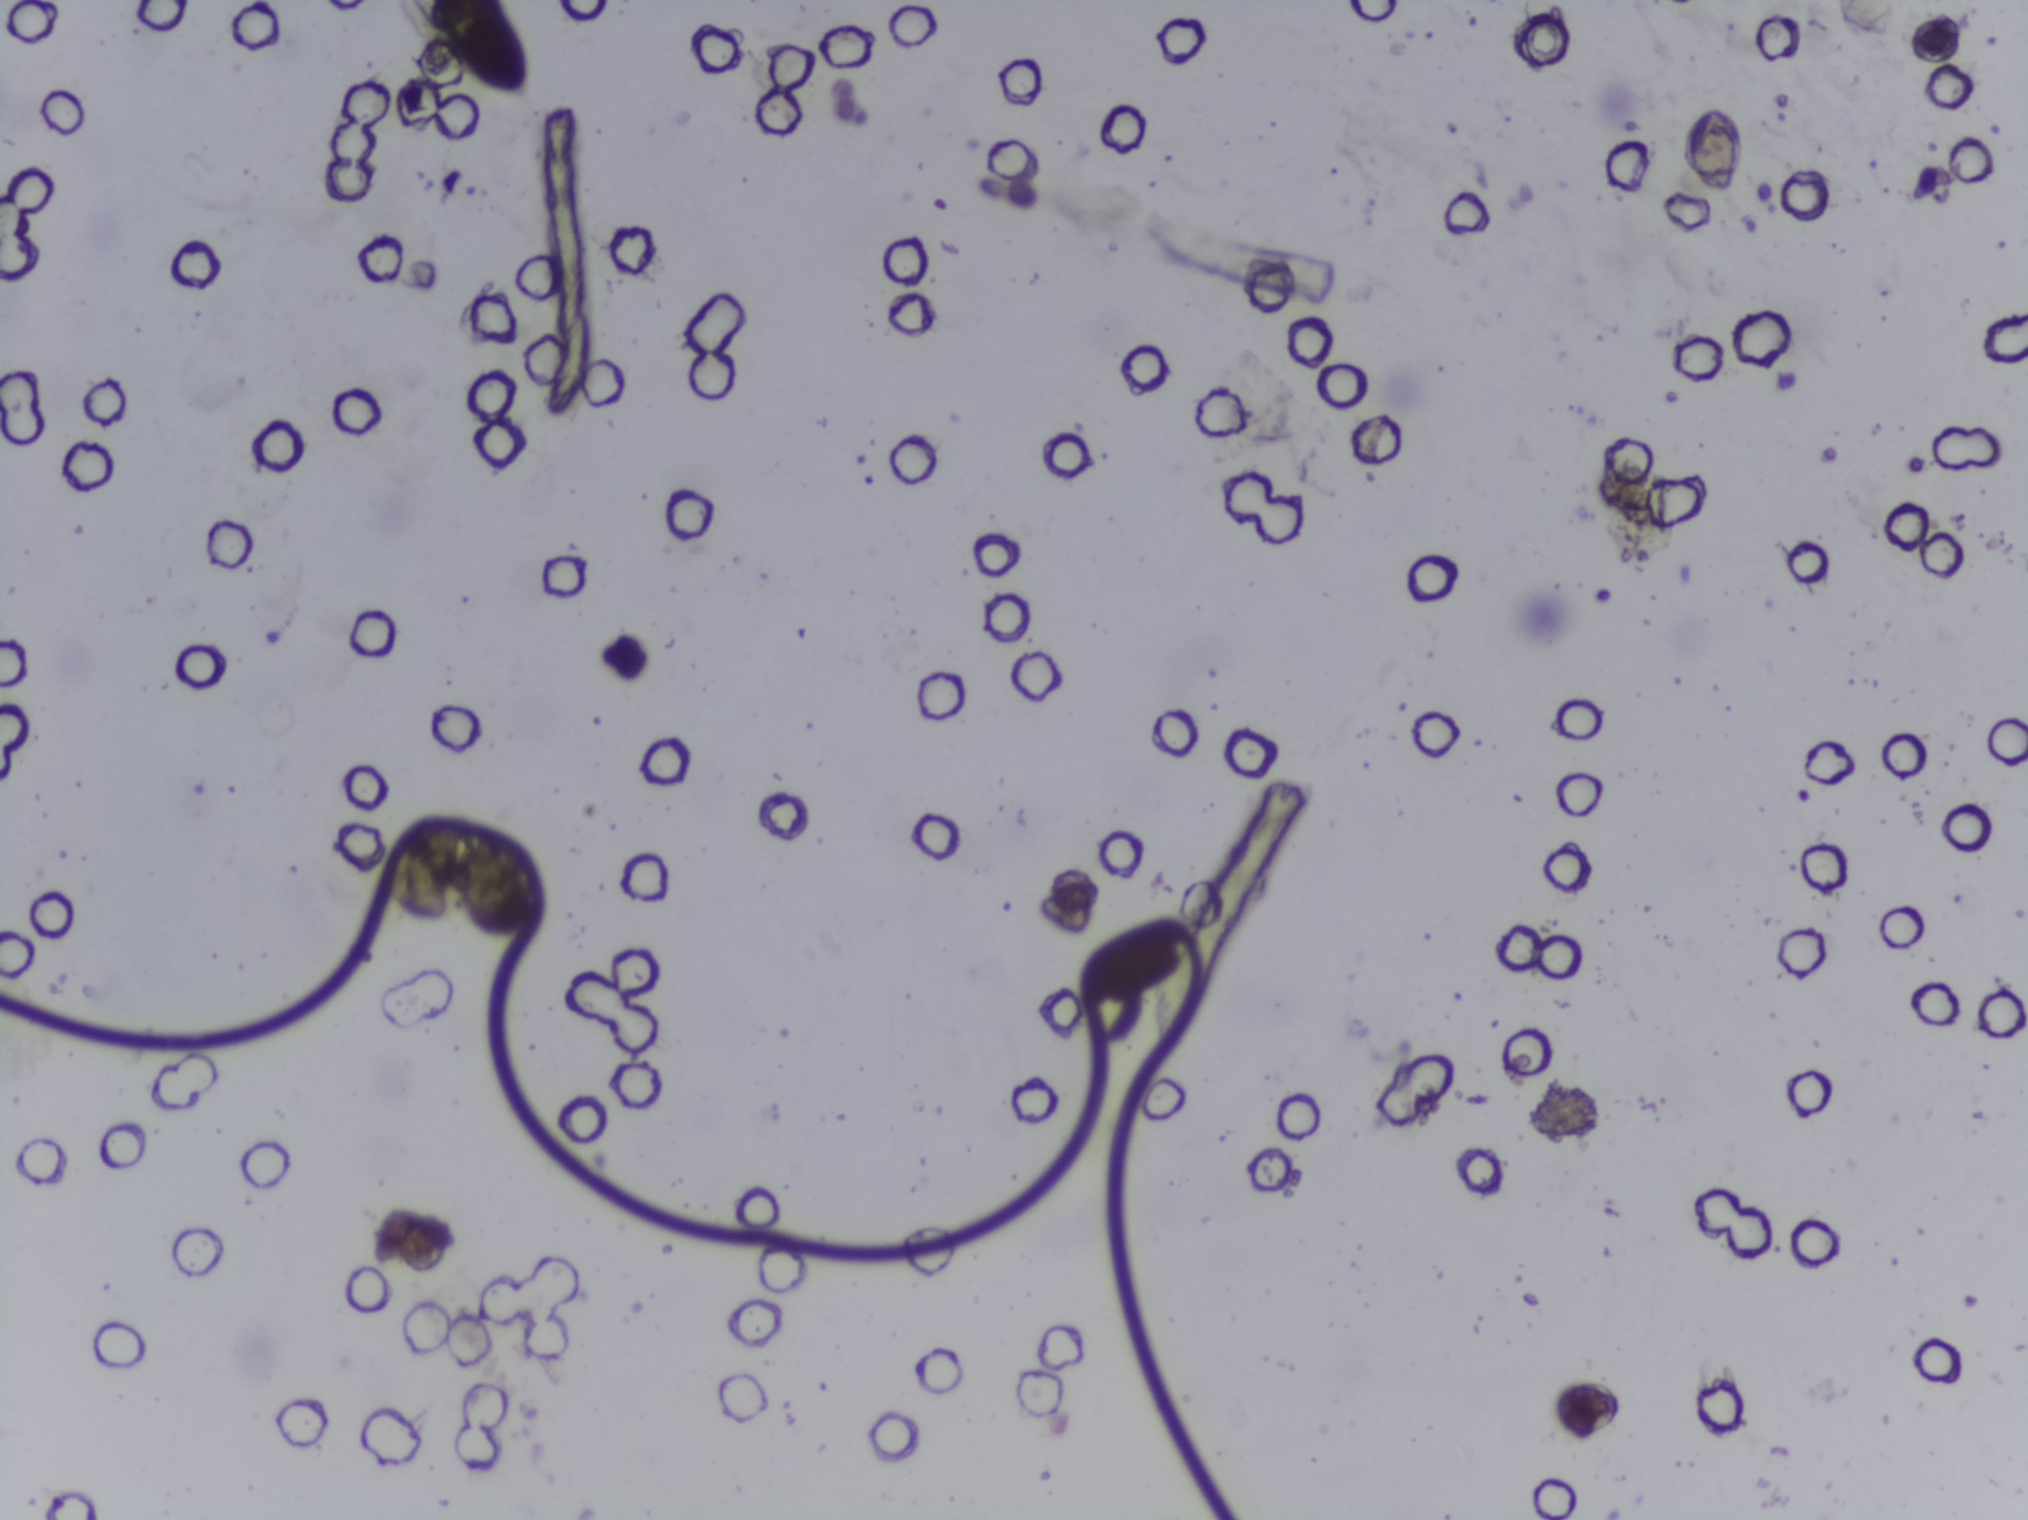
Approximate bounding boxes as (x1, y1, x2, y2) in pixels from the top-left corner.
Schistosoma eggs are outlined in one area of this image: (412, 0, 530, 101) (reaching the top edge of the frame). Eggs that touch can end up inside the same outlined area.
Photograph from an automated digital microscope: urine filter membrane, 4× objective.